Microscope photograph (4× objective) of a membrane that a urine sample was filtered through.
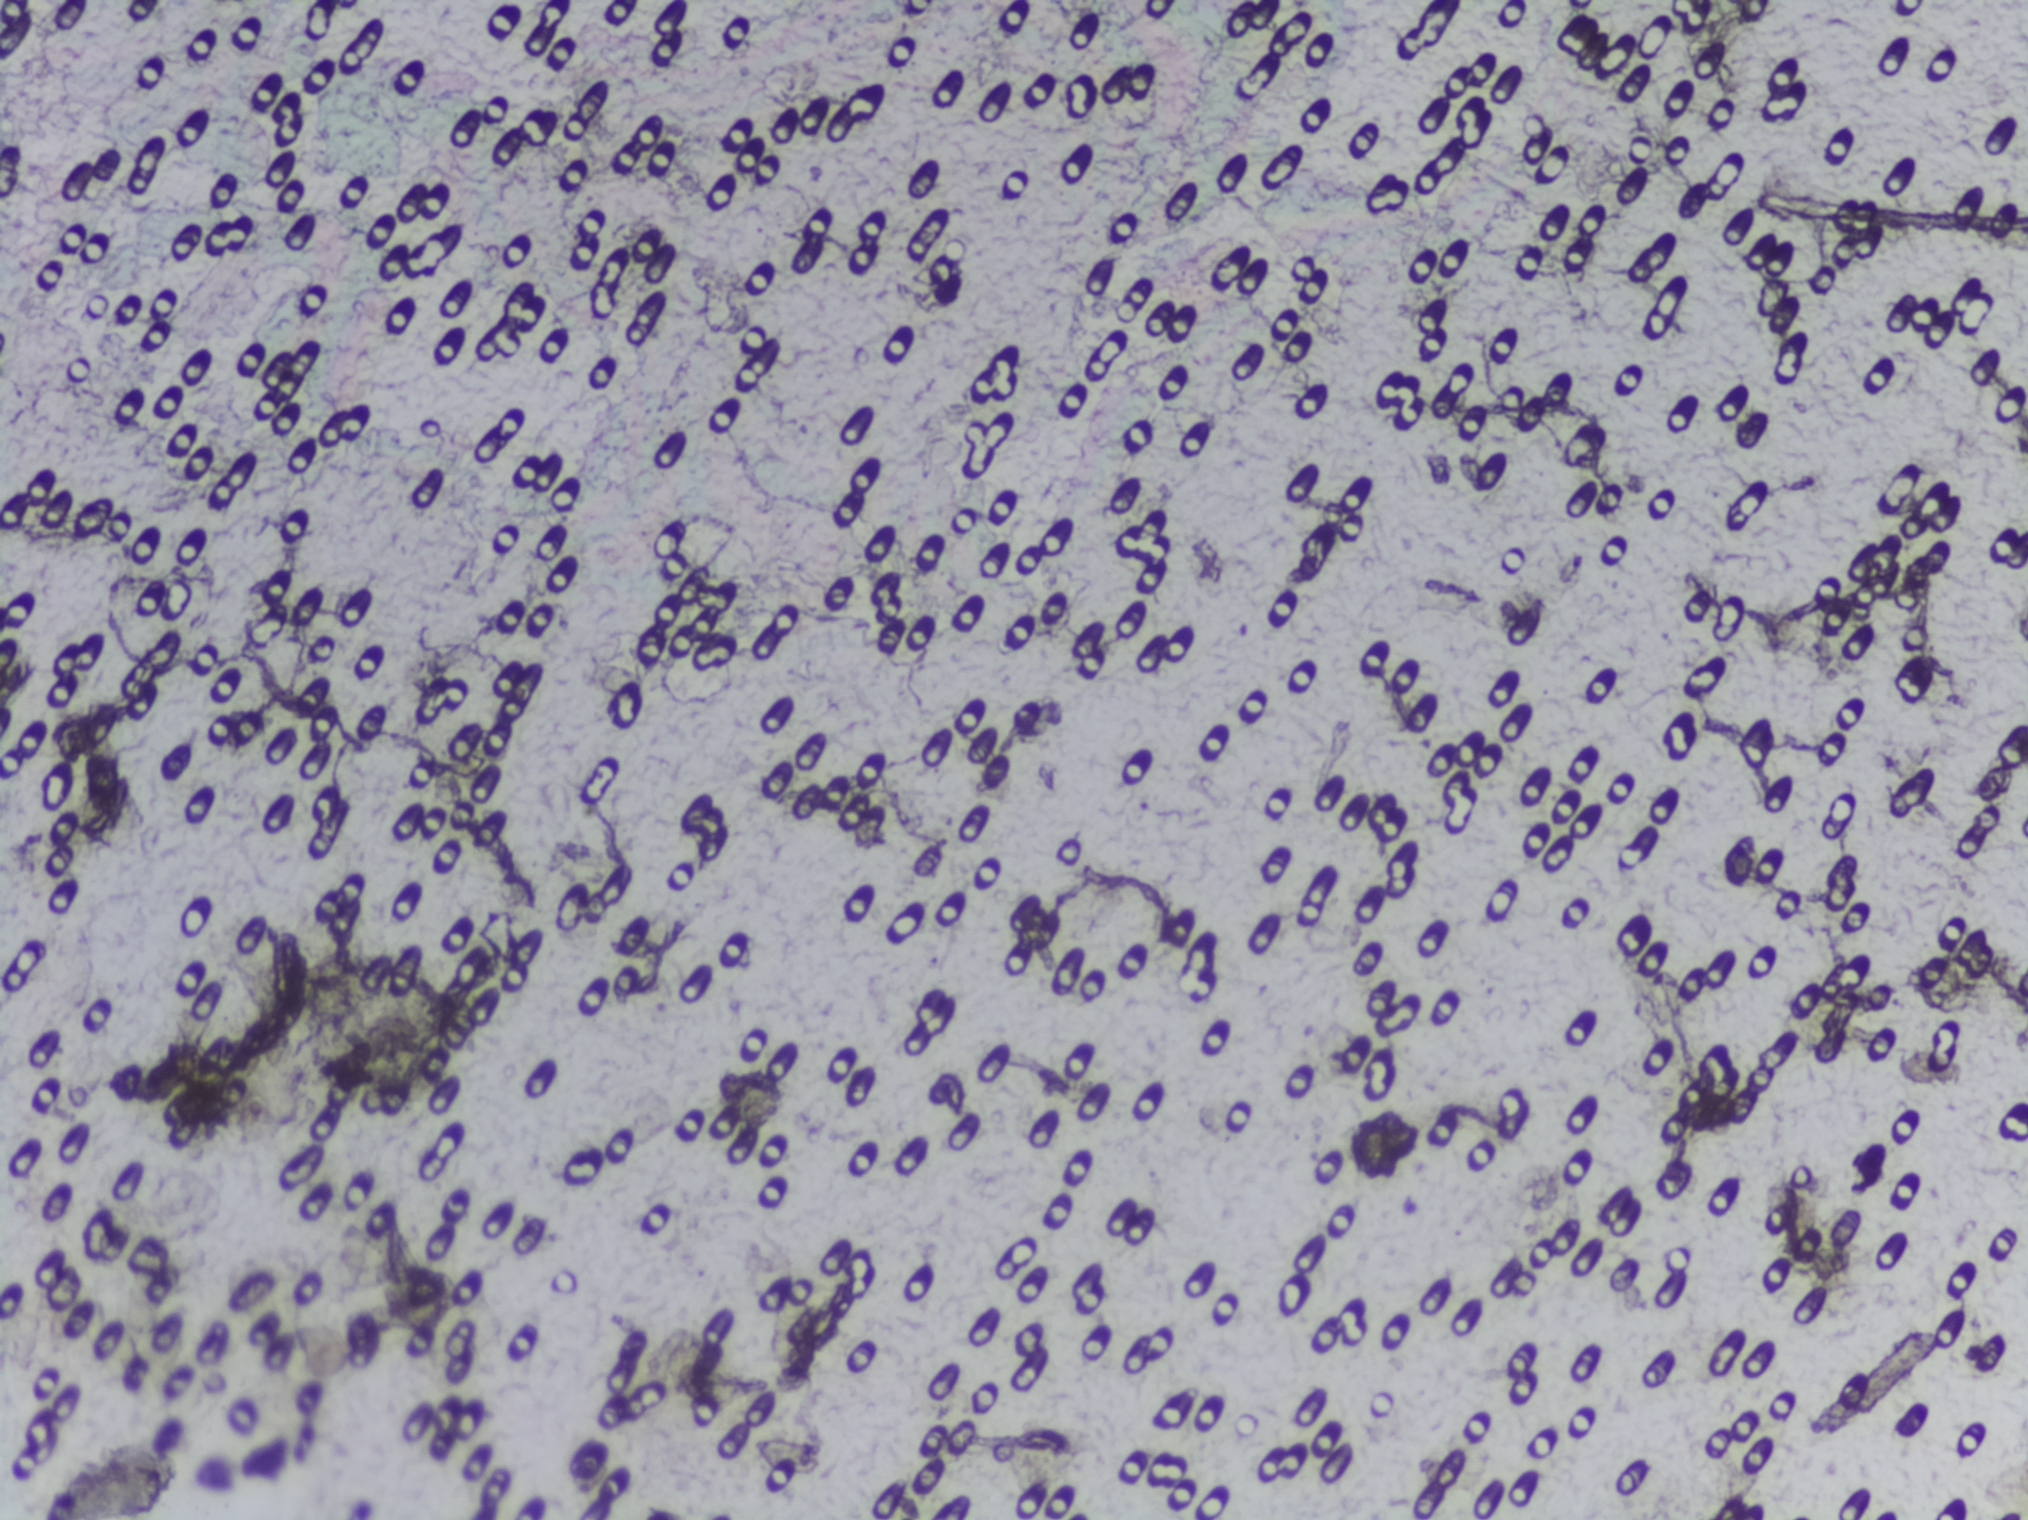
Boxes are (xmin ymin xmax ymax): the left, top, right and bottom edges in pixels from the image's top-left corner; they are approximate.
No Schistosoma egg is outlined in this image's expert annotation.